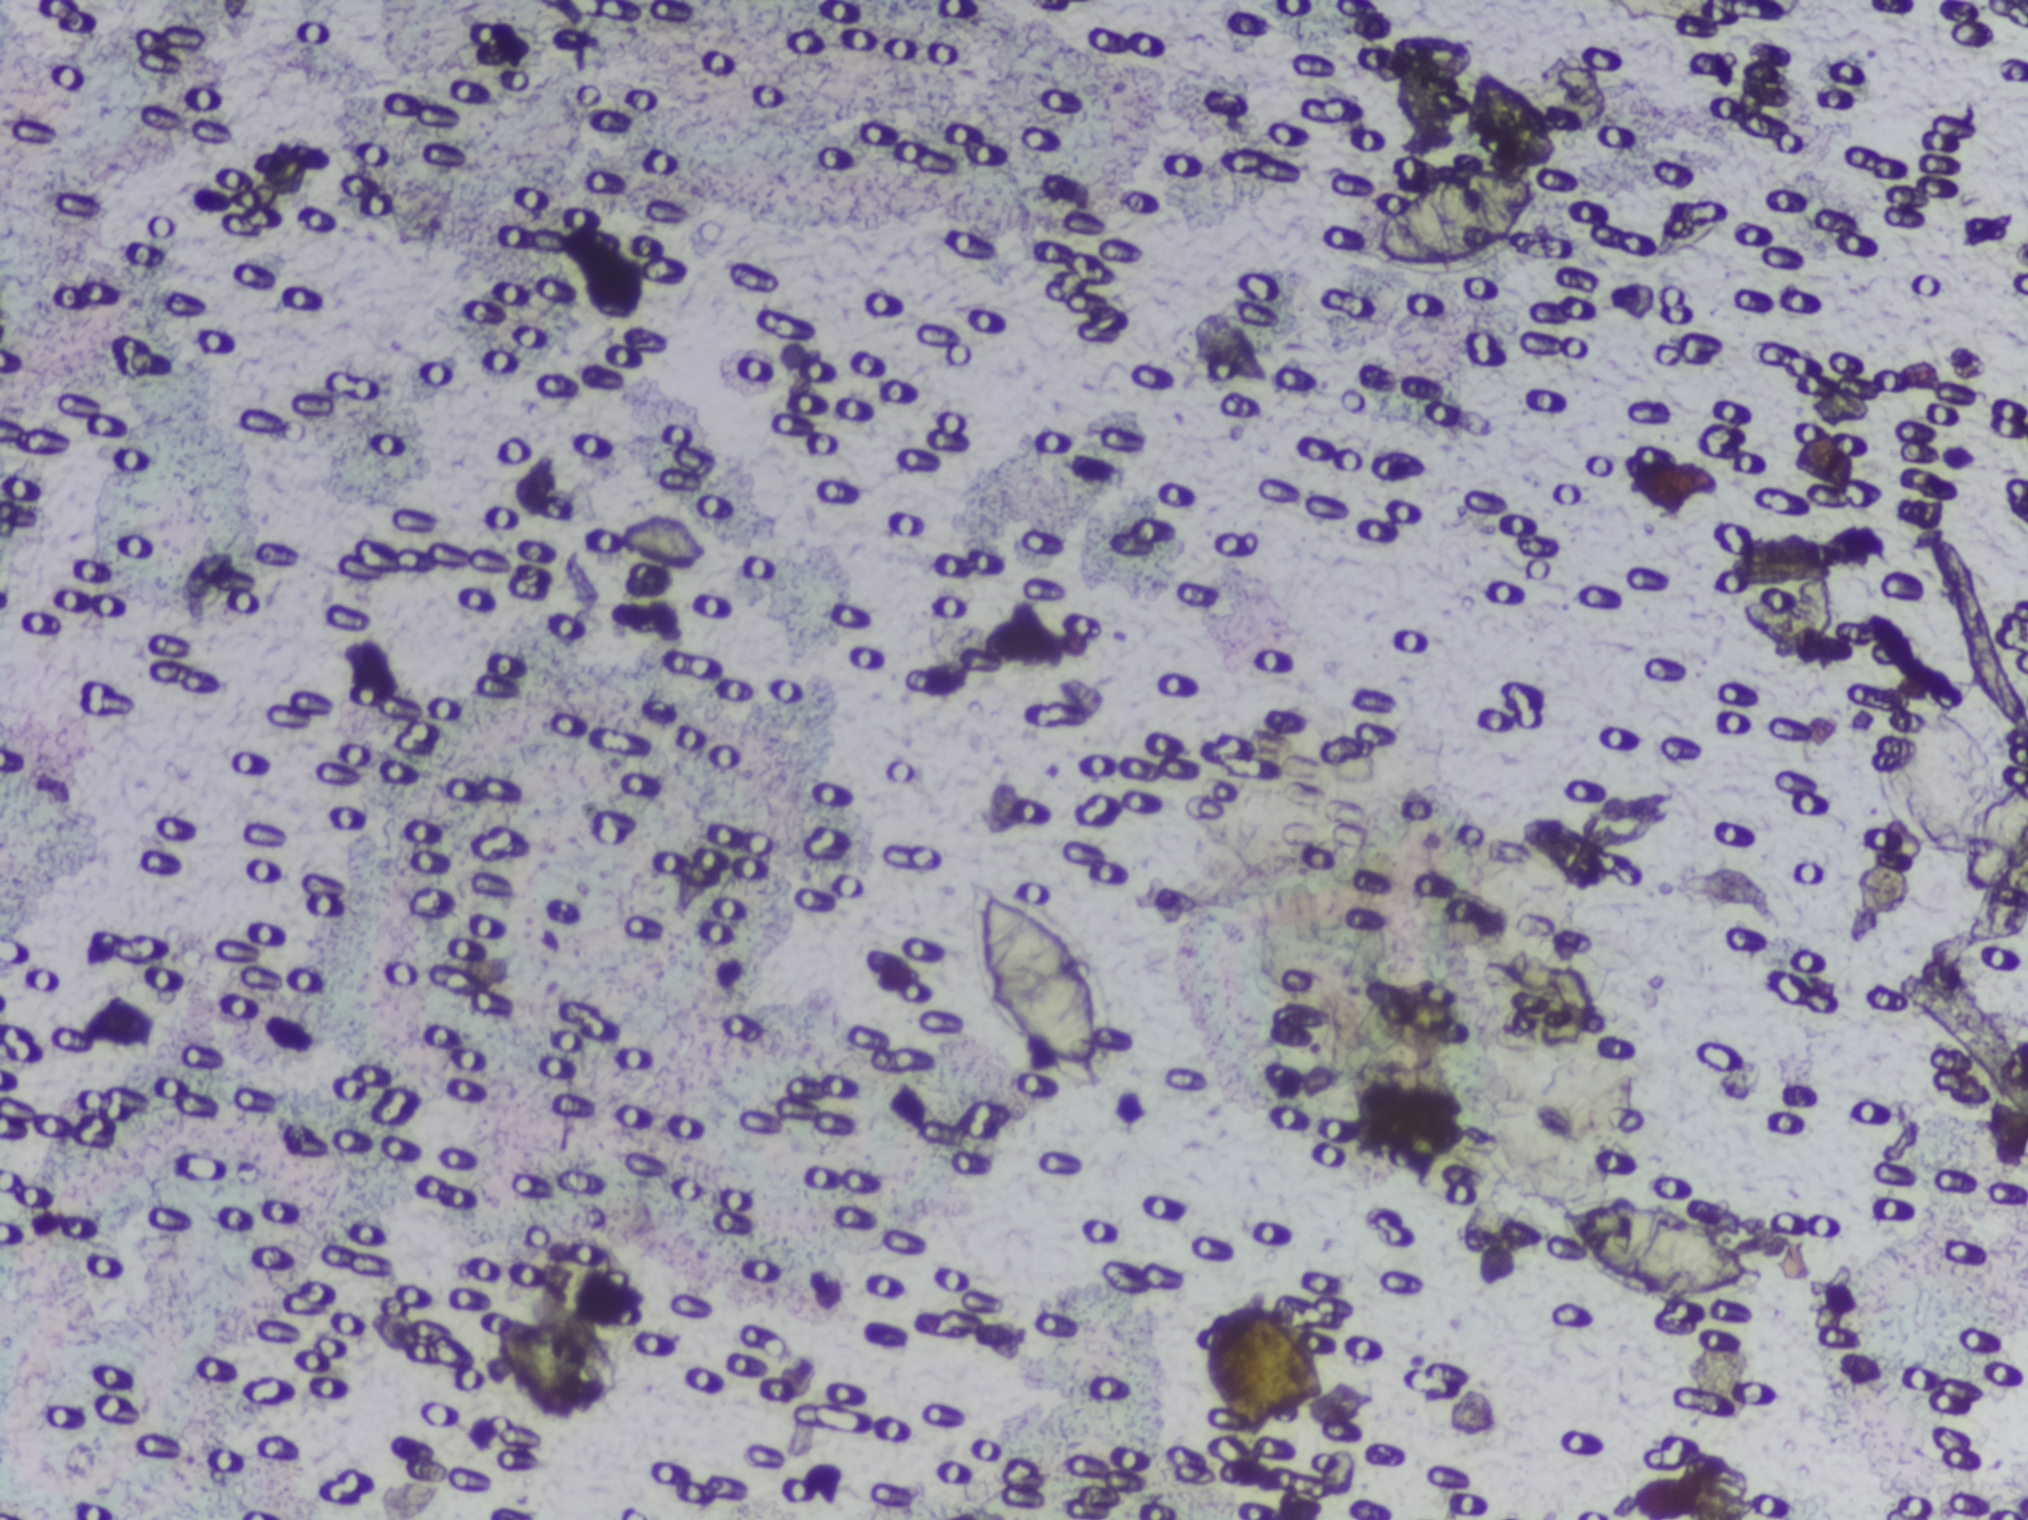
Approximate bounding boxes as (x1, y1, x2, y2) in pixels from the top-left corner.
Four areas of this image are outlined as Schistosoma eggs, from left to right: (962, 863, 1119, 1097); (1324, 141, 1579, 283); (1471, 1100, 1765, 1310); (1851, 677, 2006, 875). Marked pixels, not the boxes around them: about 3.5% of the image. Eggs that touch can end up inside the same outlined area.
Photograph from an automated digital microscope: urine filter membrane, 4× objective.